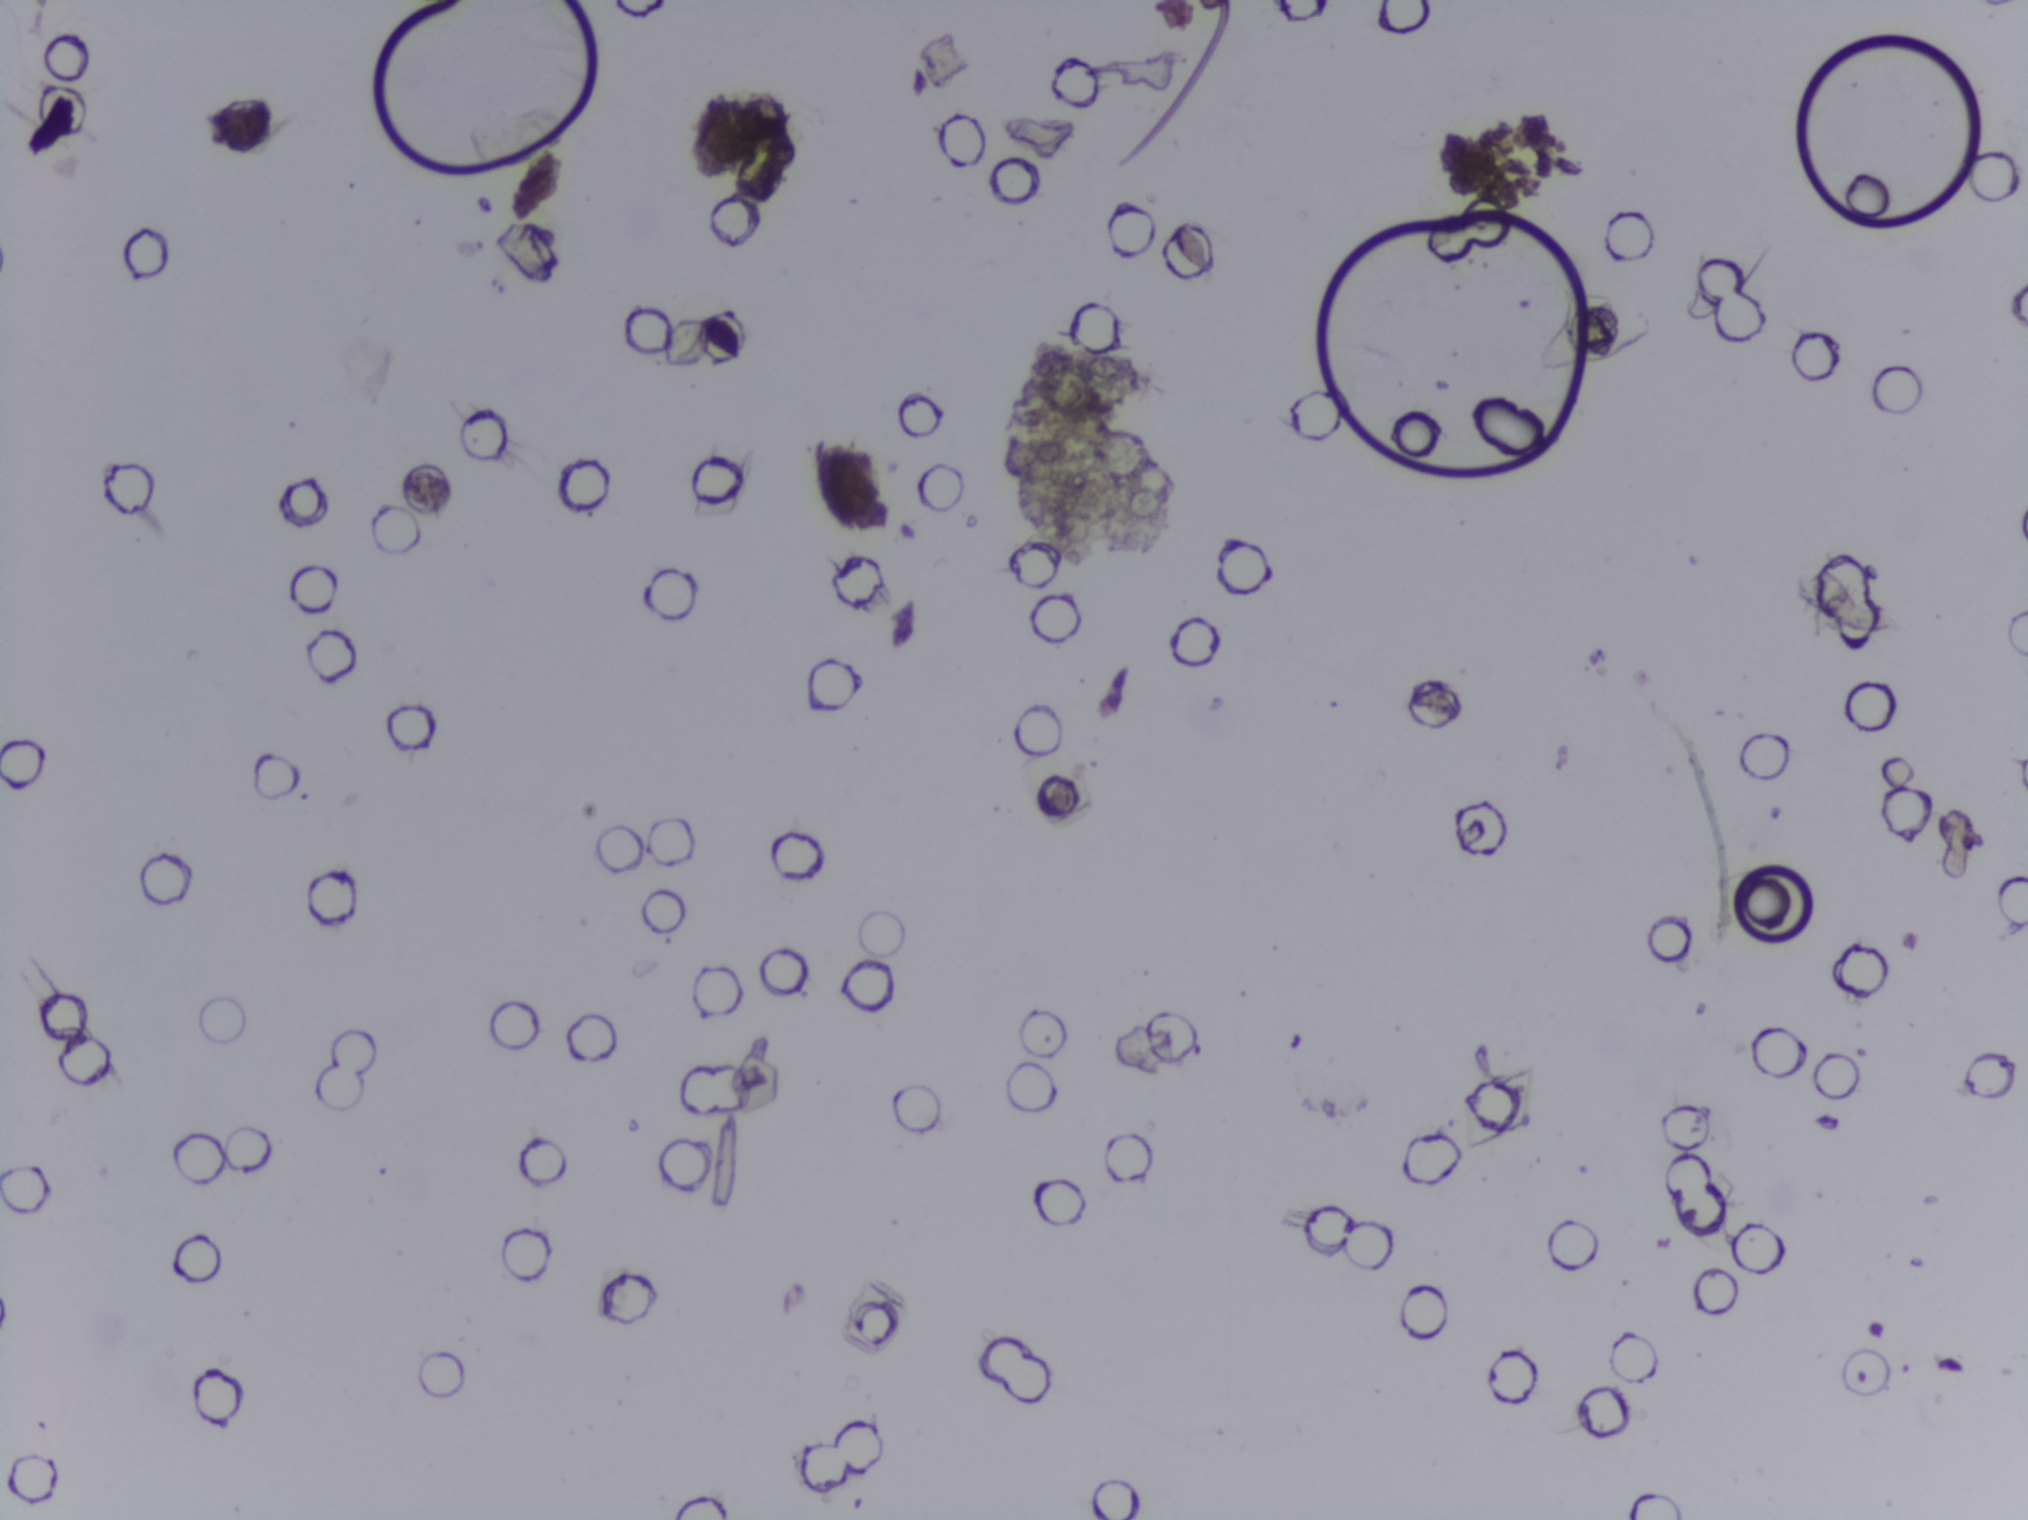
Urine filtration membrane under a 4× objective, photographed by an automated digital microscope.
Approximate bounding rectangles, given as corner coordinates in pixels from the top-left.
The expert annotation outlines no Schistosoma egg in this image.